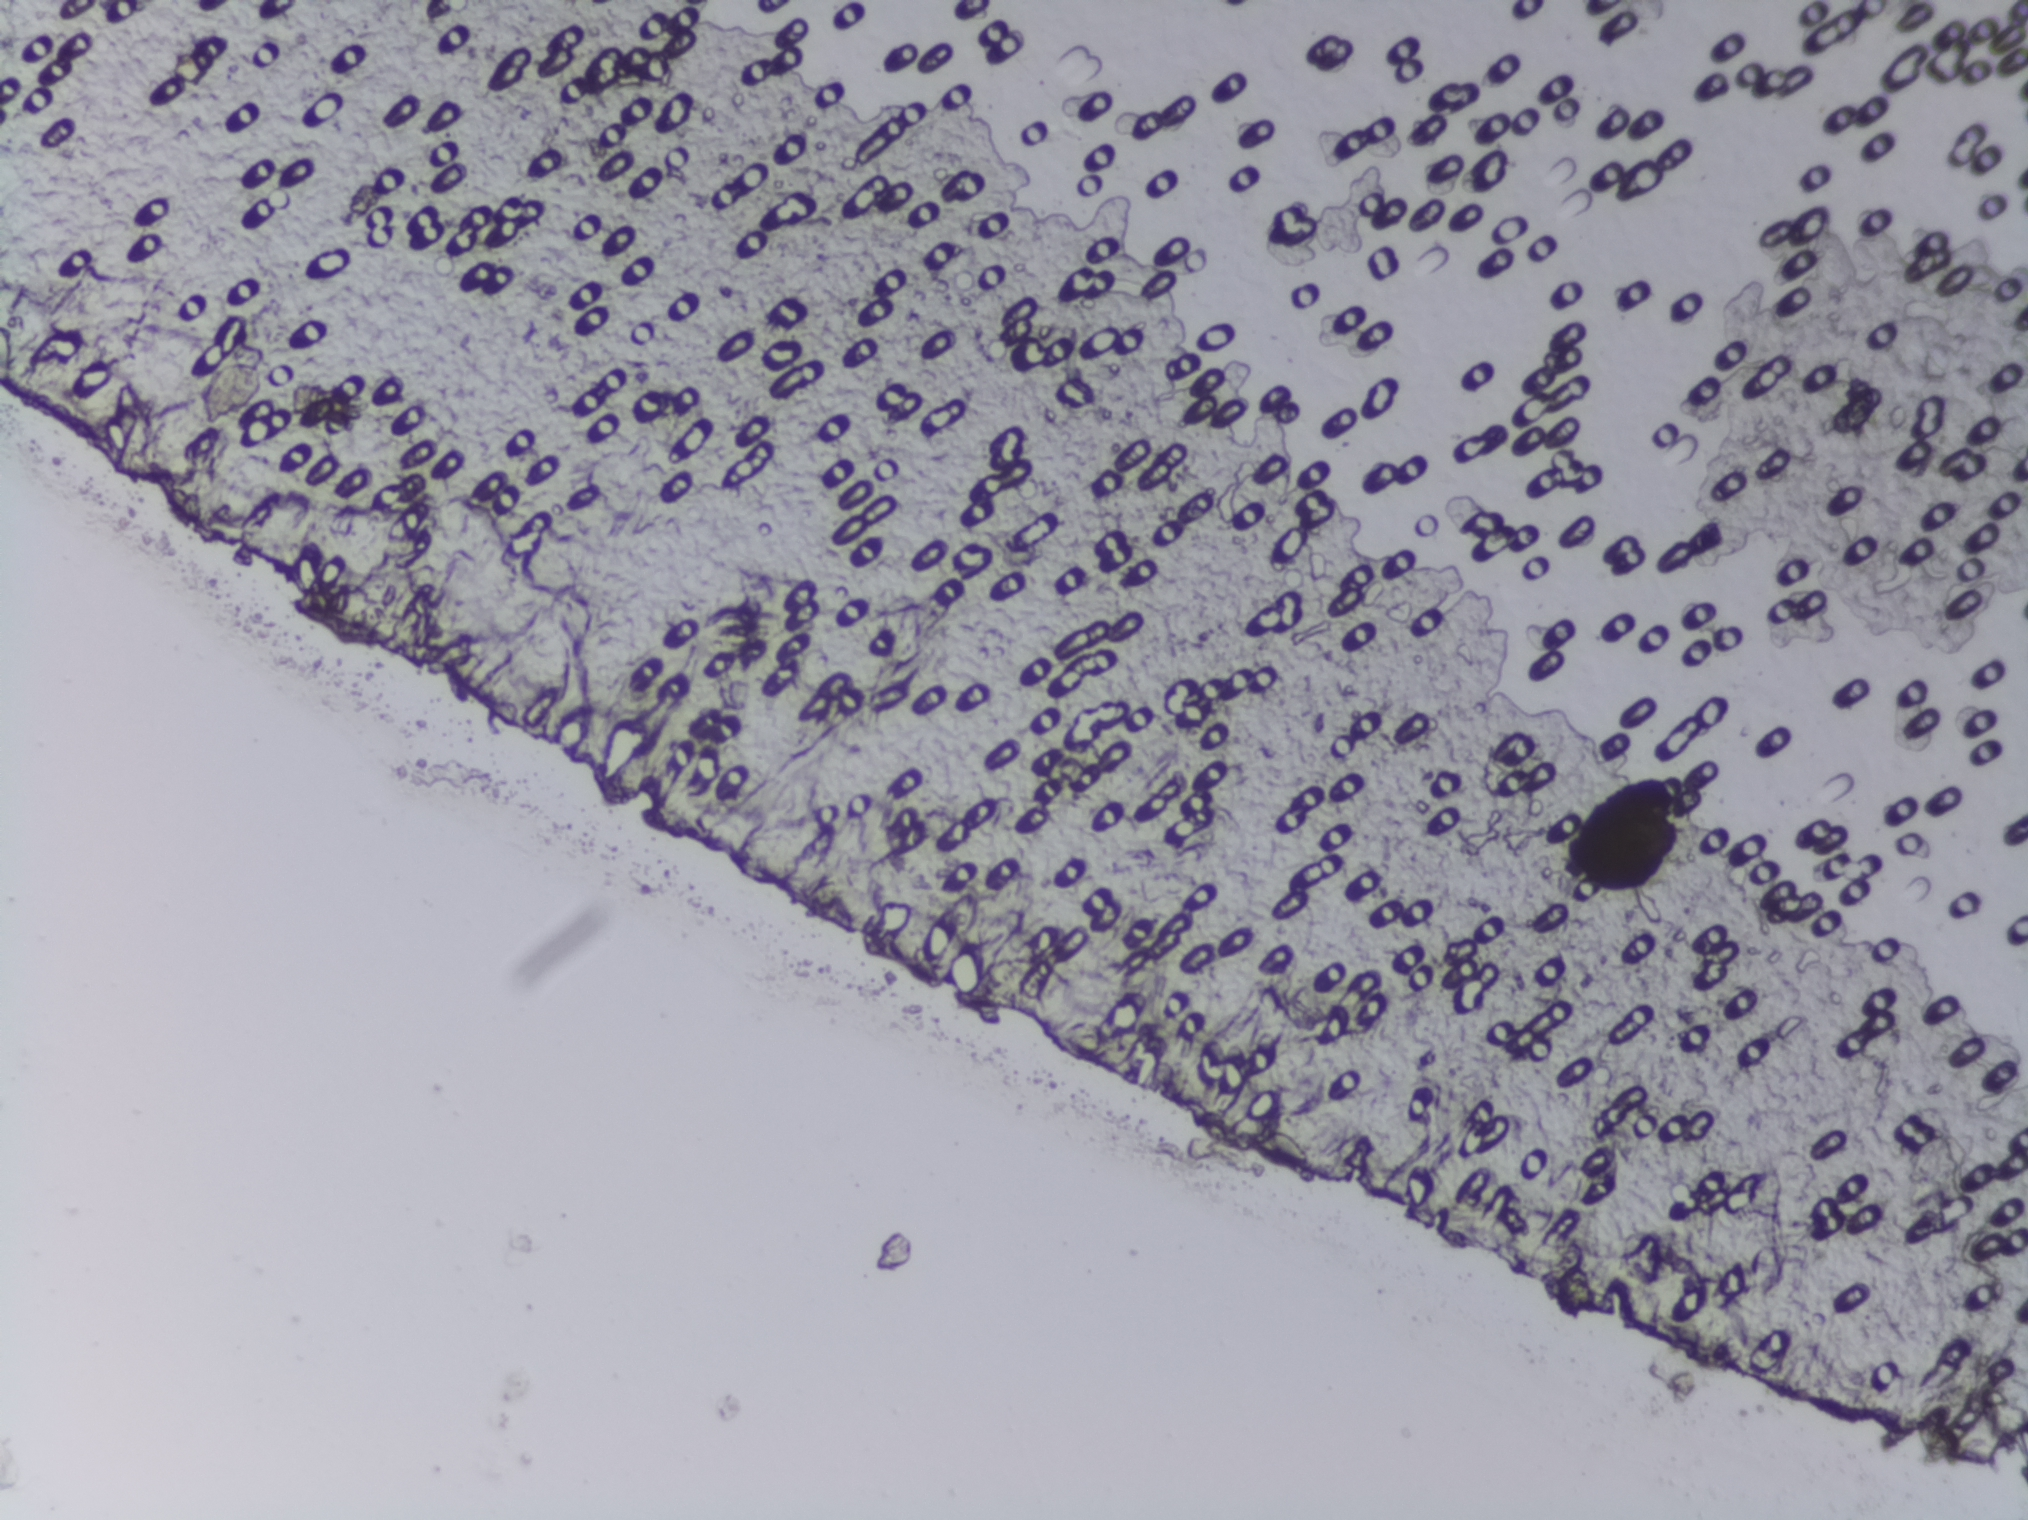
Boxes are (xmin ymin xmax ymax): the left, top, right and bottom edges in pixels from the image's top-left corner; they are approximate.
The expert annotation outlines no Schistosoma egg in this image.
Urine filtration membrane under a 4× objective, photographed by an automated digital microscope. Field of view: about 1.5 mm wide and 1.1 mm high.